Microscope photograph (4× objective) of a membrane that a urine sample was filtered through. Field of view: about 1.5 mm wide and 1.1 mm high.
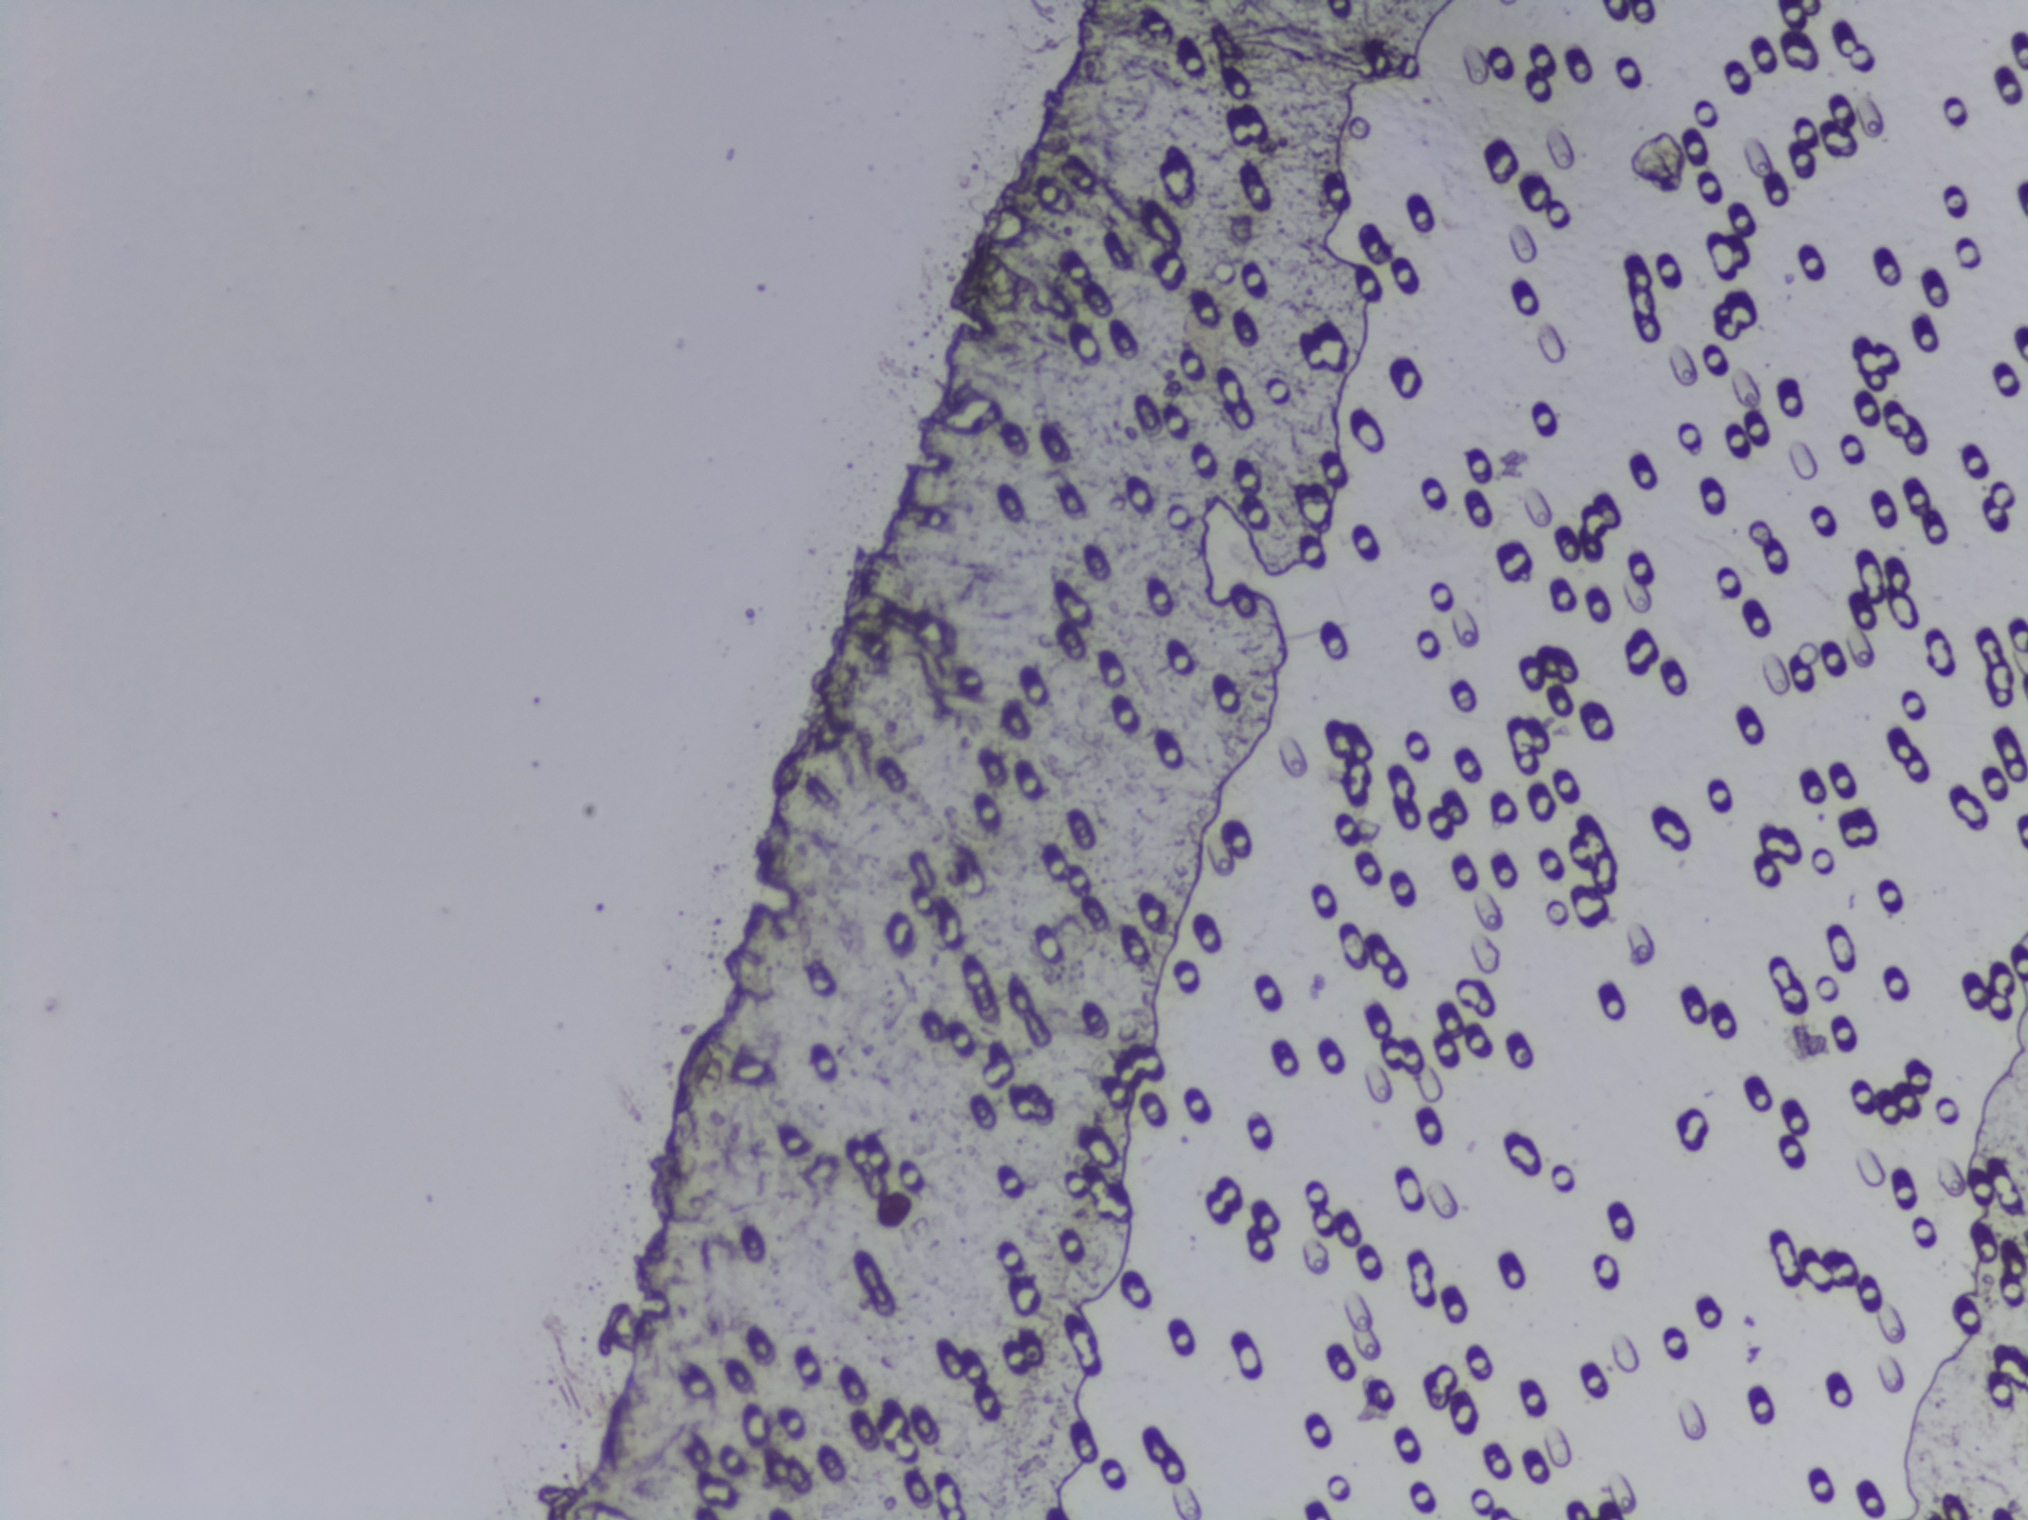
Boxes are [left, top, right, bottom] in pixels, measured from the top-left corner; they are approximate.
No Schistosoma egg is outlined in this image's expert annotation.